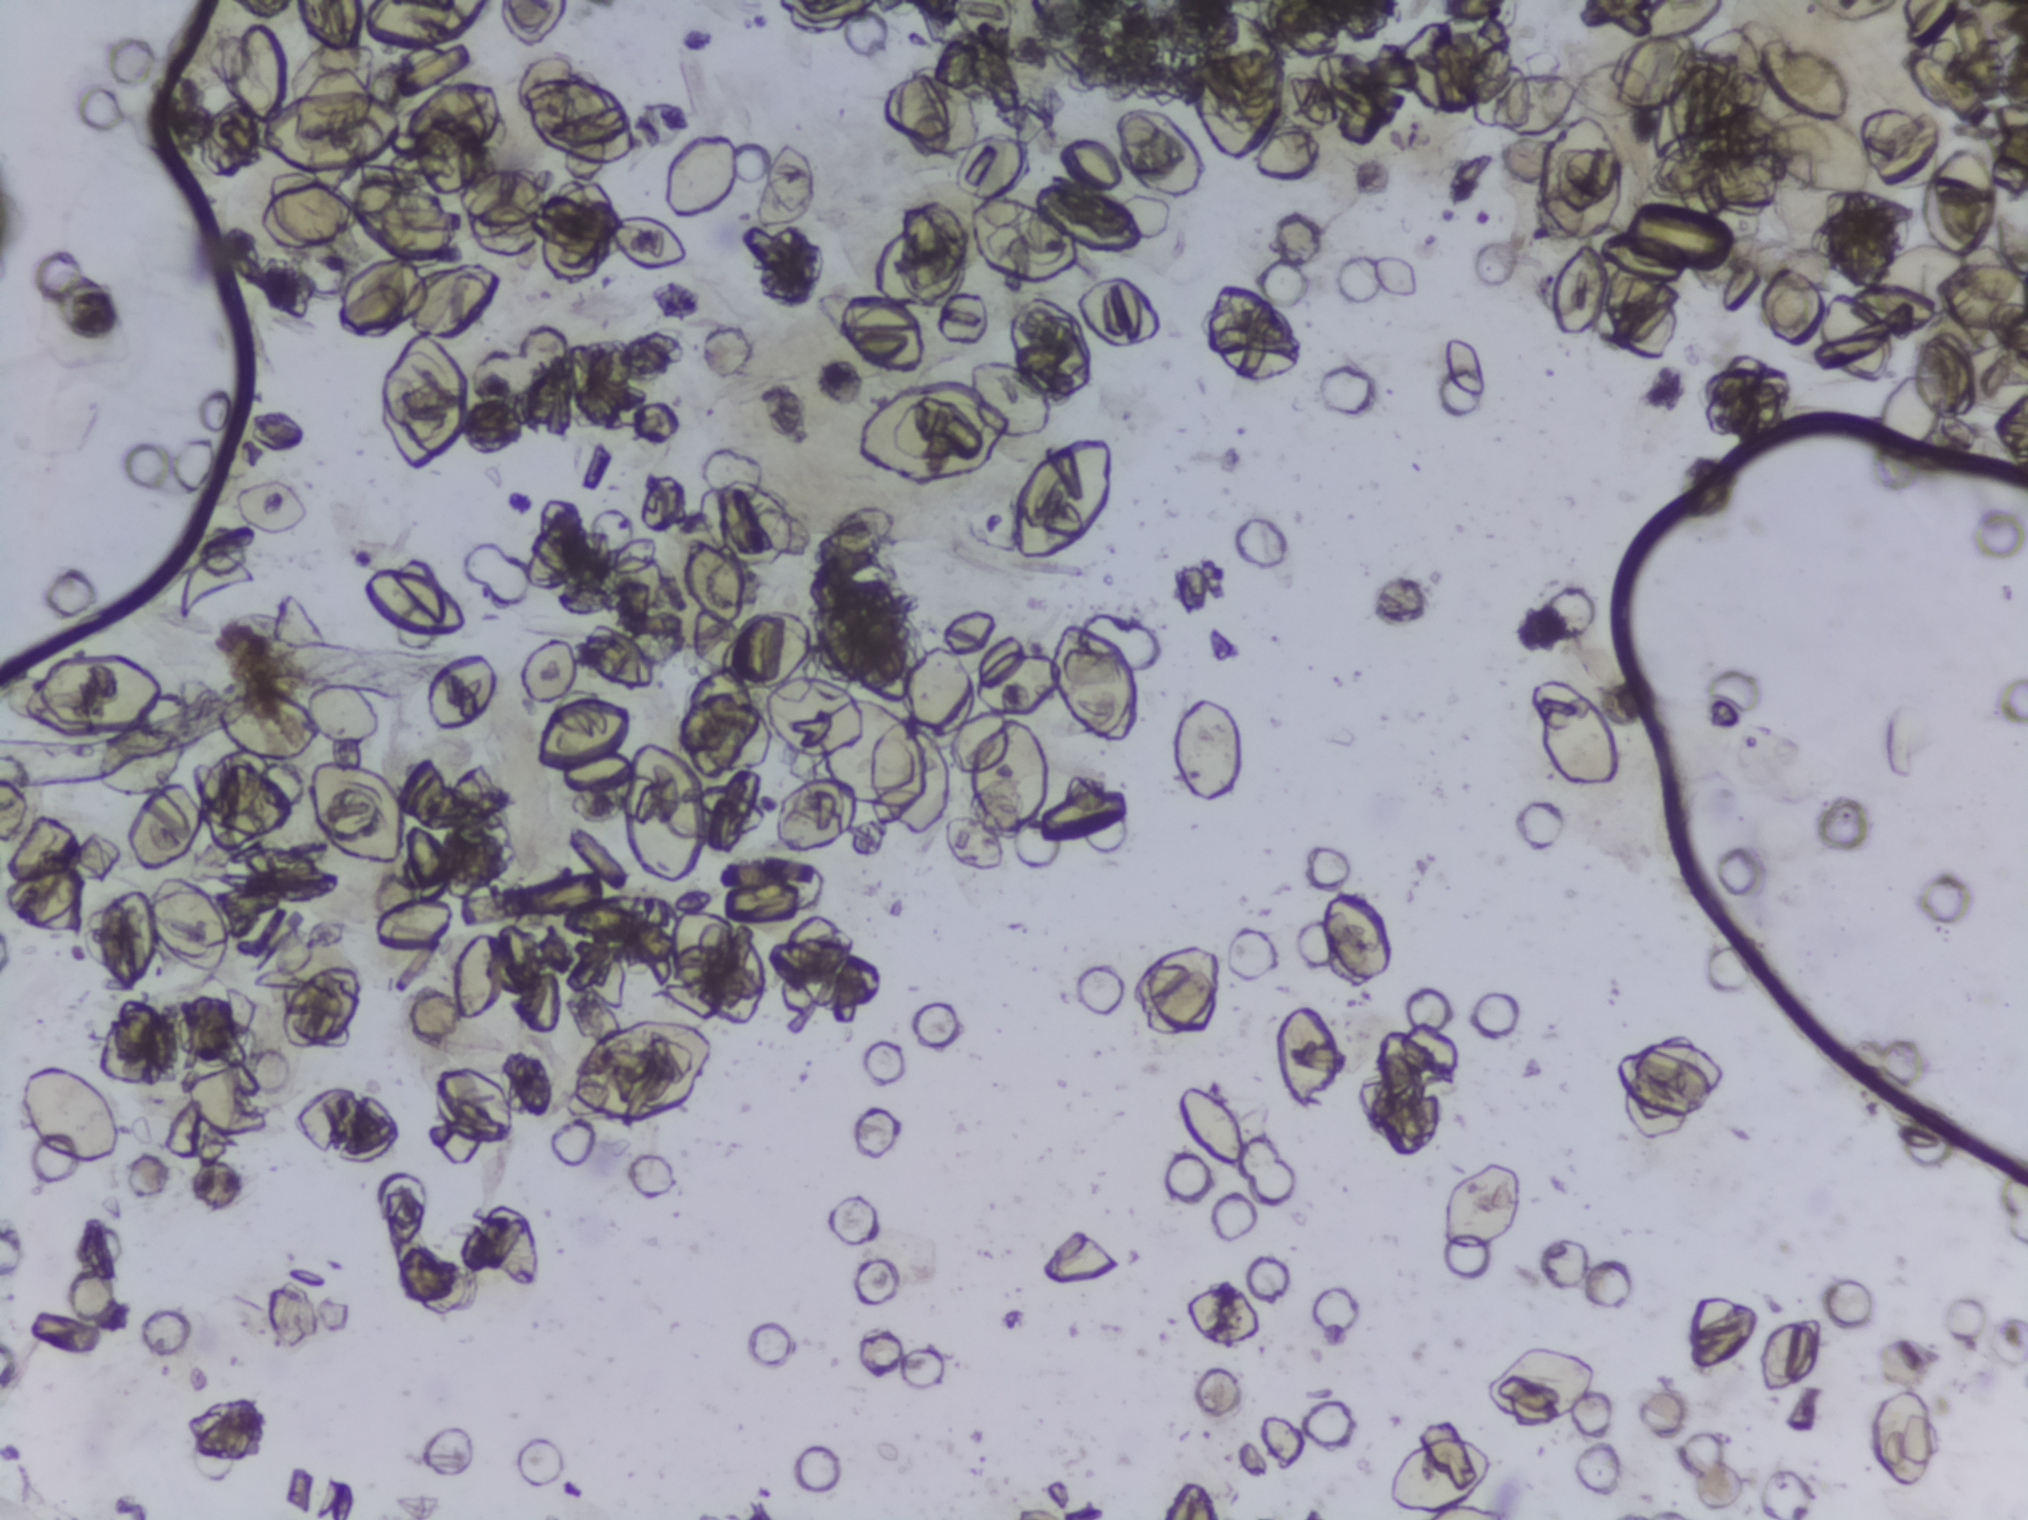
Photograph from an automated digital microscope: urine filter membrane, 4× objective.
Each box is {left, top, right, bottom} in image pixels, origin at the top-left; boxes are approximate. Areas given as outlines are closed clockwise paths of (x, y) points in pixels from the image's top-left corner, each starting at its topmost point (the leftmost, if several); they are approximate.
The expert annotation marks no Schistosoma egg in this field of view.